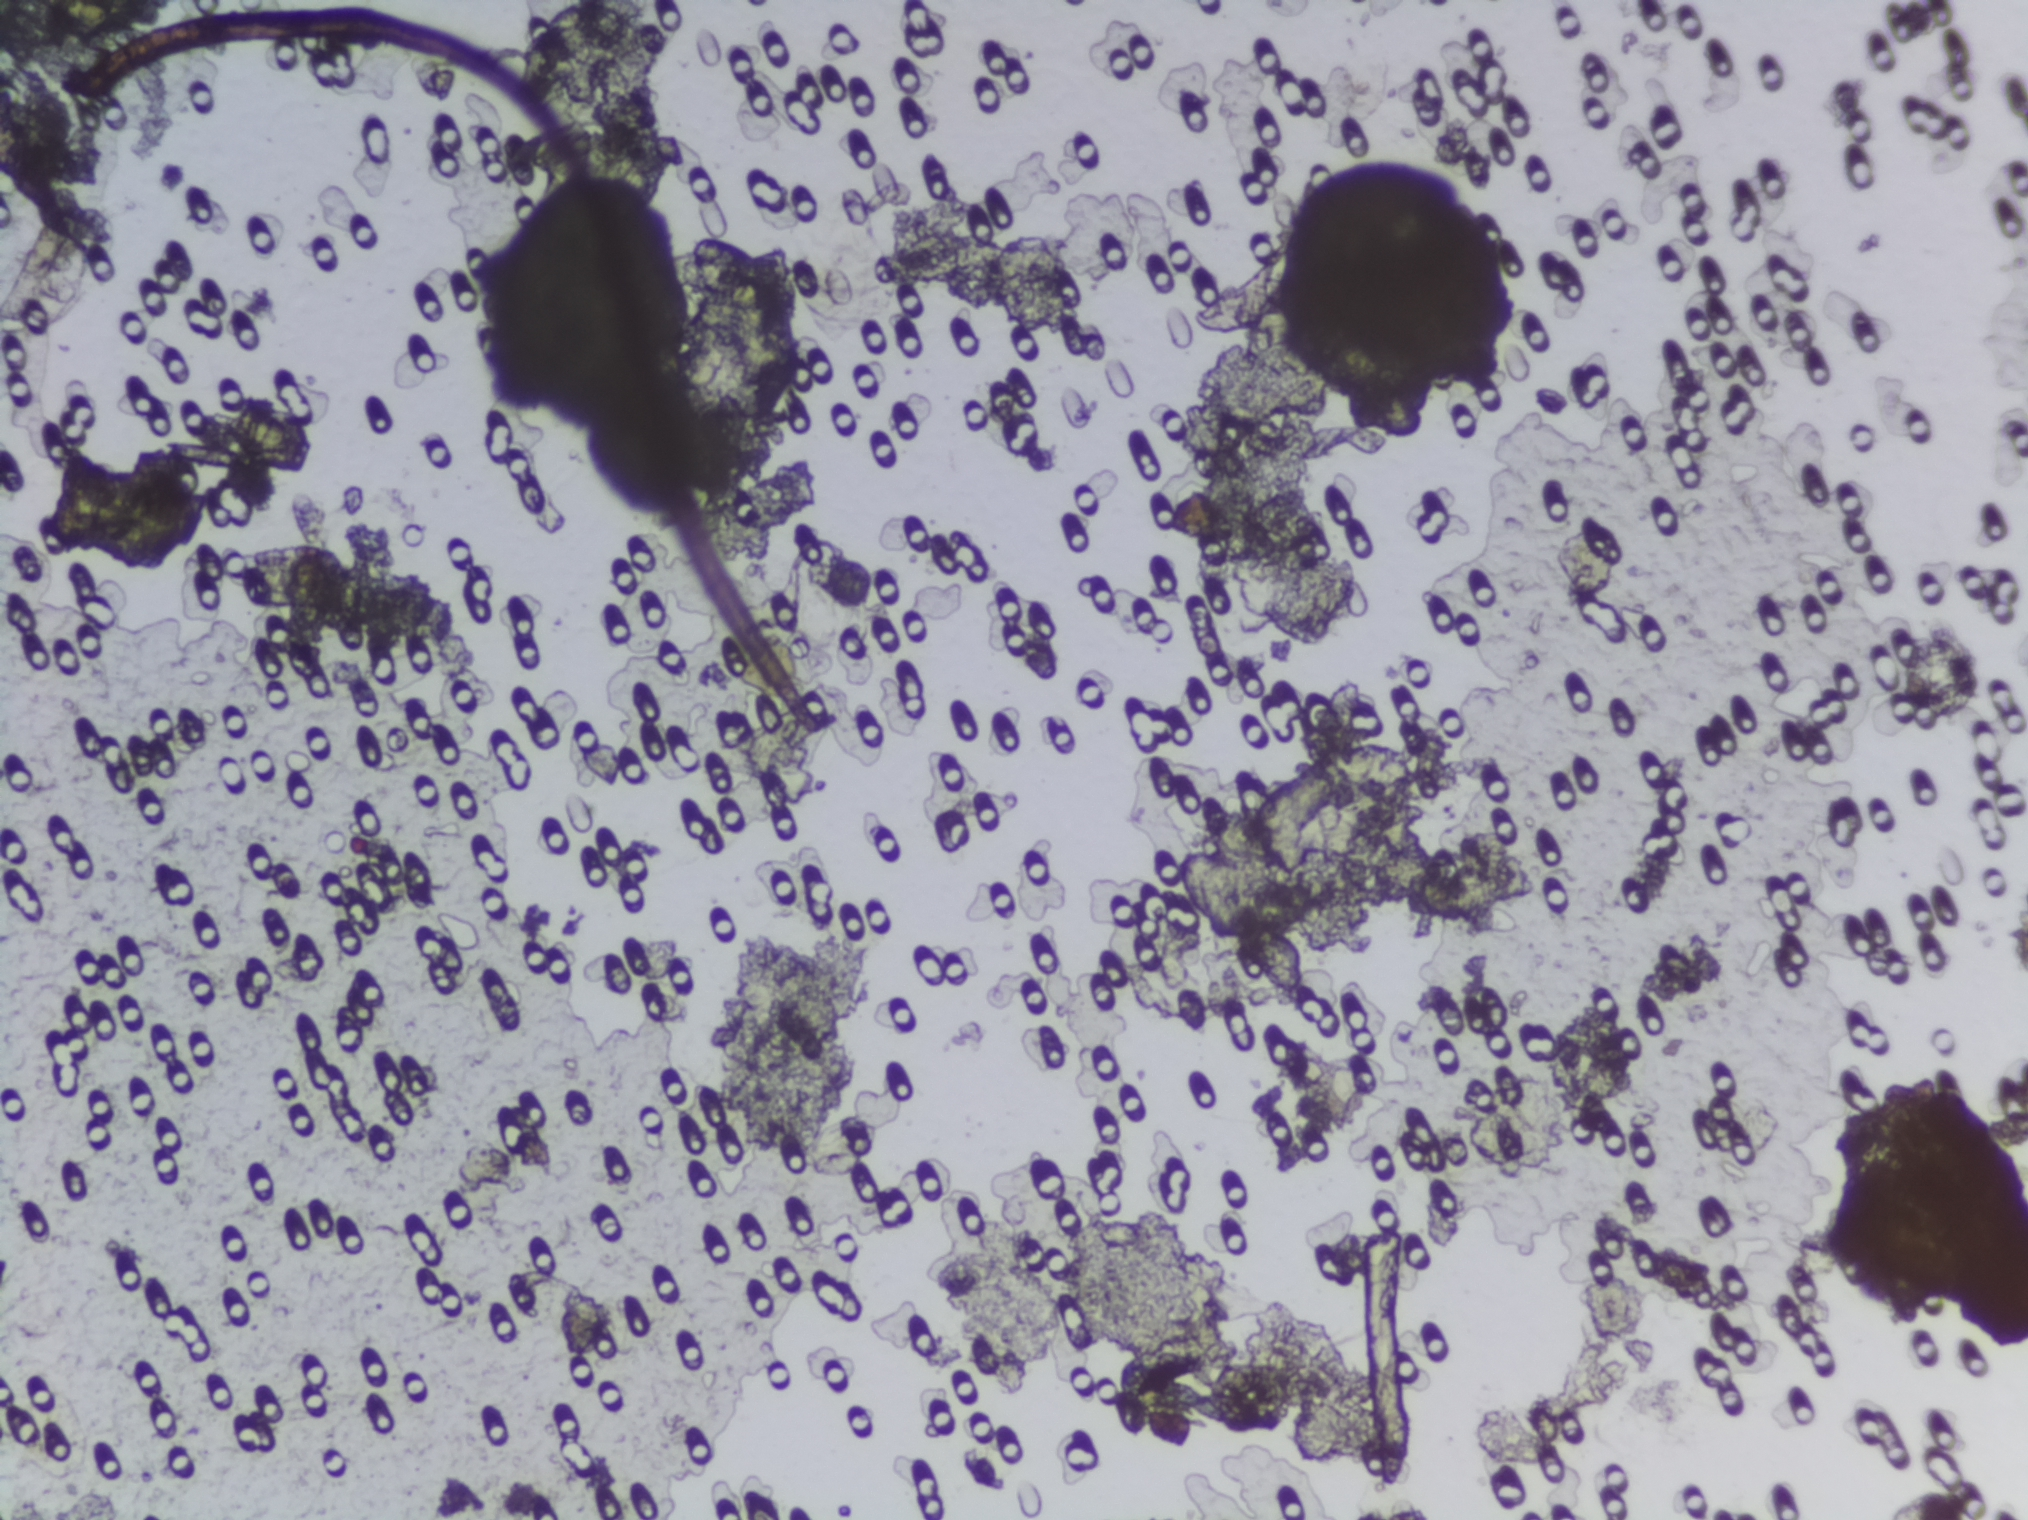
Photomicrograph of a urine filtration membrane, 4× objective. The image covers about 1.5 × 1.1 mm of the membrane.
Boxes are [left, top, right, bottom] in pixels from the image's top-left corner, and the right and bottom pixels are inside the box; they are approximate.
No area of this image was outlined as a Schistosoma egg.